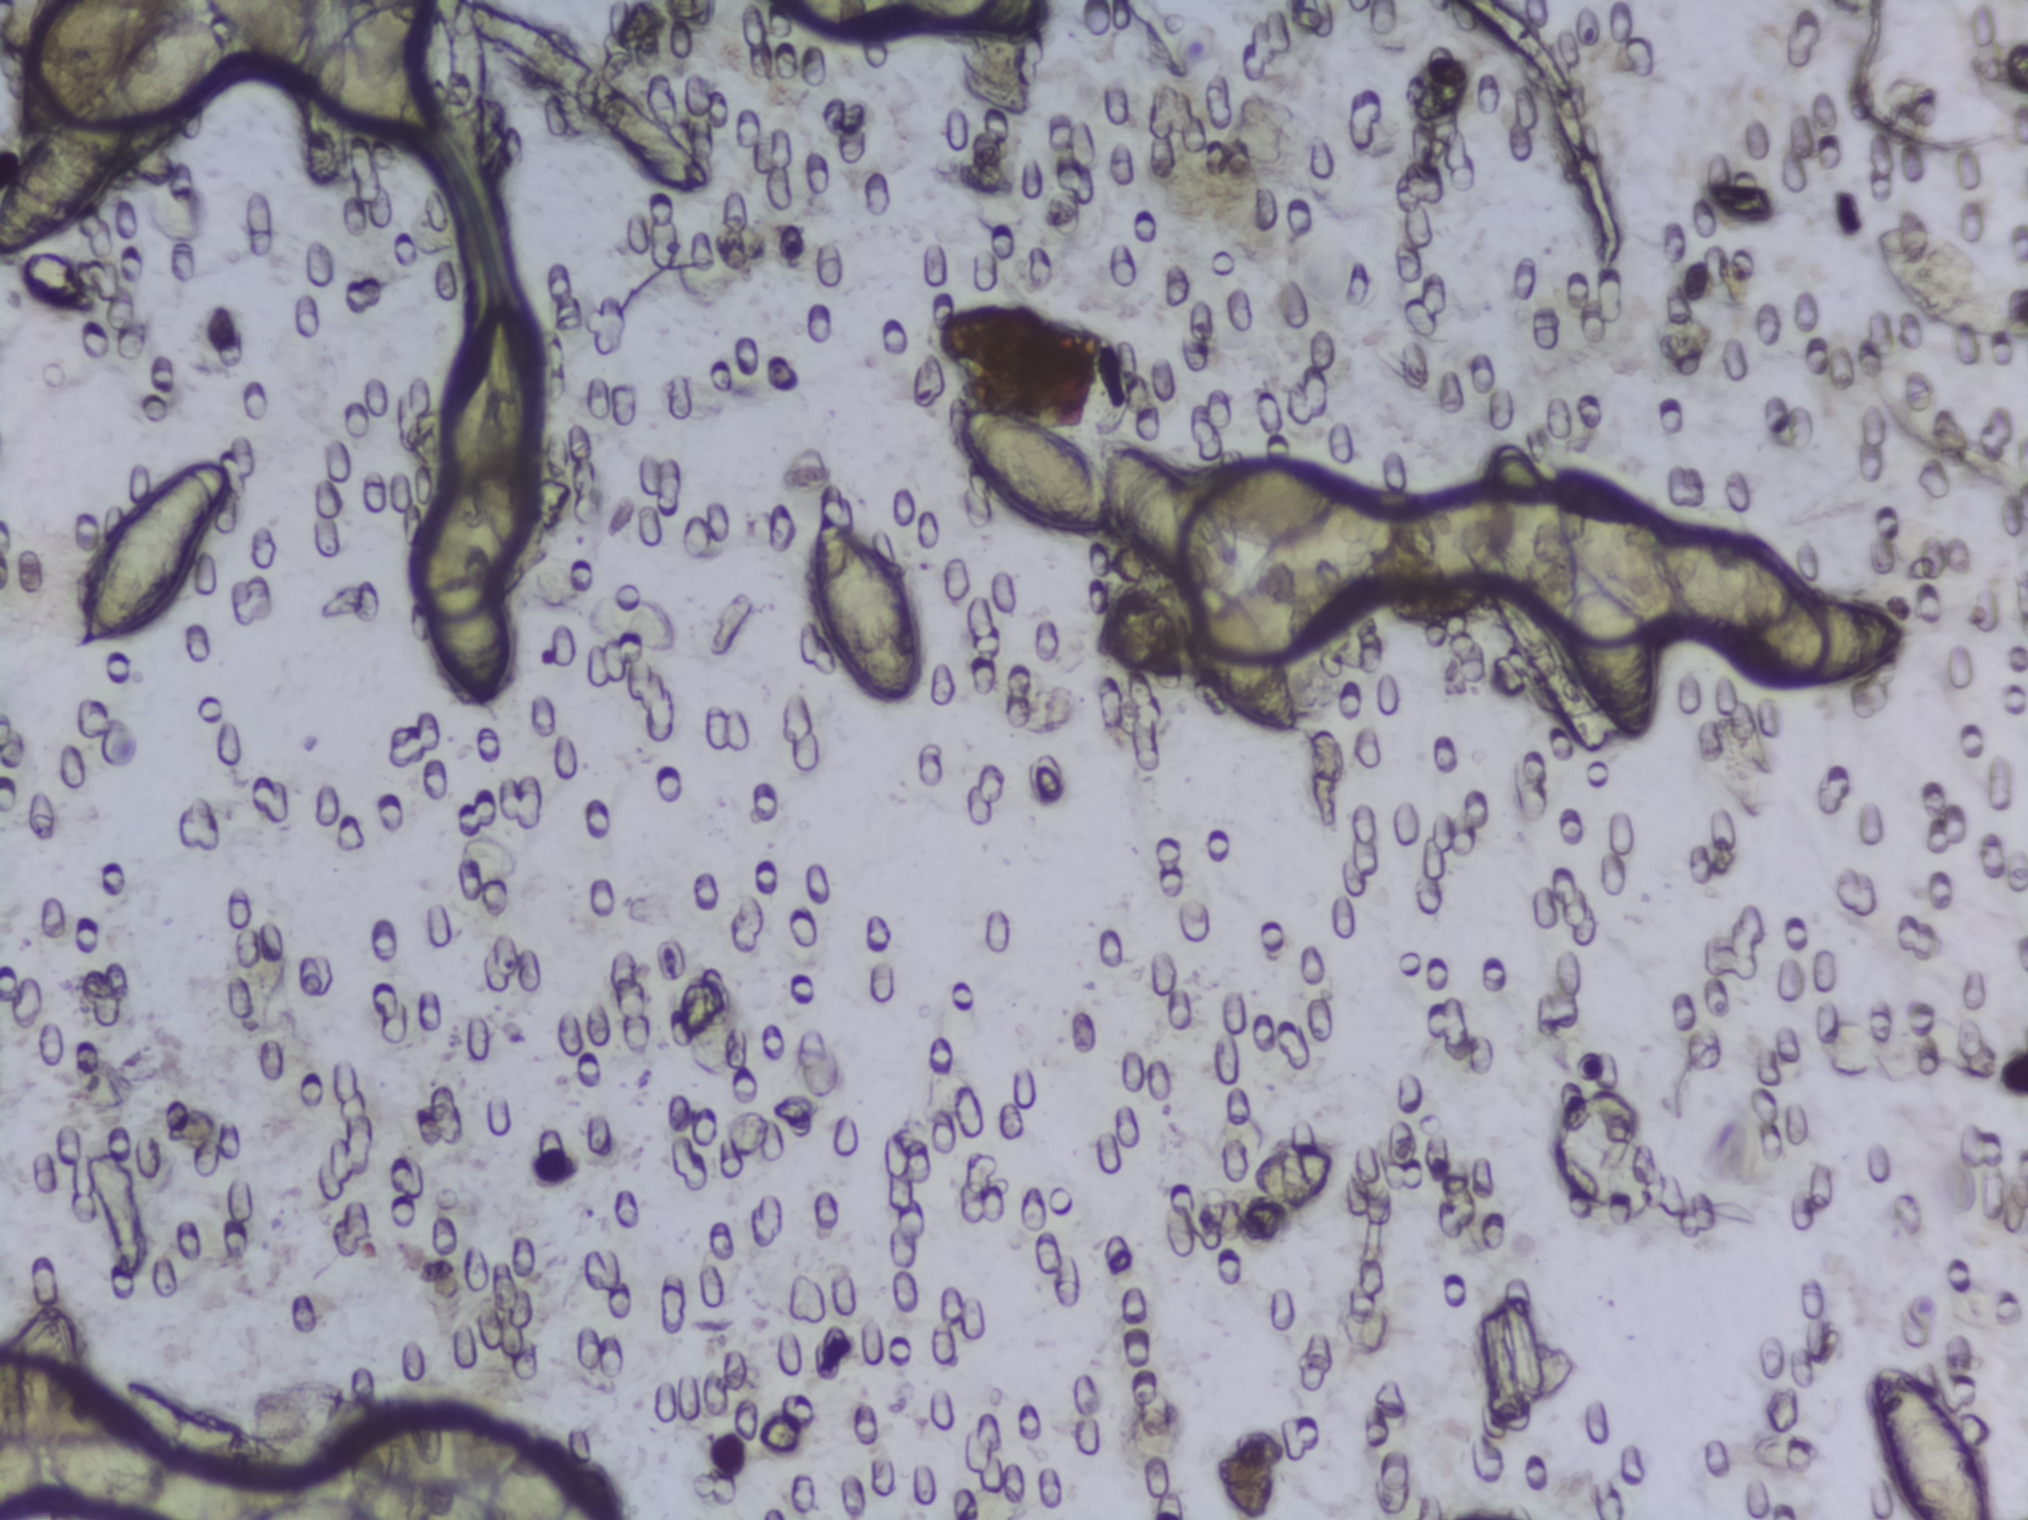
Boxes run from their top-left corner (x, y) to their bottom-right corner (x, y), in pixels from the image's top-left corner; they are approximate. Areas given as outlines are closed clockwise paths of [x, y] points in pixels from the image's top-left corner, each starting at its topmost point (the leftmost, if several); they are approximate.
Areas outlined as Schistosoma eggs, left to right:
1. outline [51, 0], [136, 0], [130, 42], [160, 18], [210, 8], [206, 0], [317, 0], [317, 38], [307, 63], [376, 1], [442, 0], [444, 21], [374, 149], [337, 182], [317, 179], [302, 141], [306, 67], [298, 72], [258, 64], [235, 40], [202, 98], [163, 127], [123, 143], [114, 183], [72, 236], [37, 253], [0, 258], [0, 171], [22, 147], [20, 64] (eggs clustered together; reaching the left and top edges of the frame)
2. outline [50, 1306], [70, 1307], [82, 1344], [80, 1395], [59, 1434], [113, 1435], [161, 1461], [196, 1459], [294, 1482], [336, 1462], [353, 1473], [366, 1470], [314, 1440], [339, 1415], [392, 1402], [450, 1402], [496, 1411], [532, 1434], [555, 1431], [573, 1456], [605, 1469], [628, 1519], [124, 1519], [71, 1490], [43, 1458], [33, 1494], [2, 1504], [0, 1359], [18, 1331] (eggs clustered together; reaching the left and bottom edges of the frame)
3. box (69, 450) to (231, 653)
4. box (415, 303) to (544, 728)
5. box (778, 0) to (1056, 38) (reaching the top edge of the frame)
6. box (809, 510) to (925, 714)
7. outline [968, 401], [993, 403], [1087, 446], [1105, 468], [1101, 442], [1119, 439], [1178, 469], [1244, 455], [1282, 456], [1325, 466], [1358, 488], [1405, 484], [1416, 496], [1483, 485], [1489, 457], [1515, 440], [1549, 470], [1575, 465], [1609, 478], [1641, 505], [1656, 529], [1733, 549], [1745, 535], [1787, 560], [1815, 592], [1882, 610], [1910, 624], [1915, 638], [1856, 684], [1771, 689], [1736, 673], [1708, 631], [1679, 619], [1677, 636], [1655, 638], [1661, 659], [1658, 728], [1649, 742], [1634, 742], [1590, 705], [1557, 641], [1562, 634], [1539, 628], [1515, 609], [1489, 564], [1473, 580], [1439, 592], [1363, 589], [1364, 613], [1344, 642], [1307, 666], [1286, 669], [1303, 730], [1297, 737], [1279, 737], [1214, 706], [1186, 671], [1176, 604], [1183, 577], [1120, 532], [1076, 539], [994, 492], [964, 447] (eggs clustered together)
8. box (1866, 1361) to (1989, 1519) (reaching the bottom edge of the frame)
9. box (1872, 221) to (2027, 343) (reaching the right edge of the frame)
About 11% of the image's pixels are marked (the marked pixels themselves, not the boxes and the outlines around them). An outlined area can hold more than one egg.
One field of view of a urine filter membrane, 4× objective, 2028 × 1520 pixels.